Microscope photograph (4× objective) of a membrane that a urine sample was filtered through.
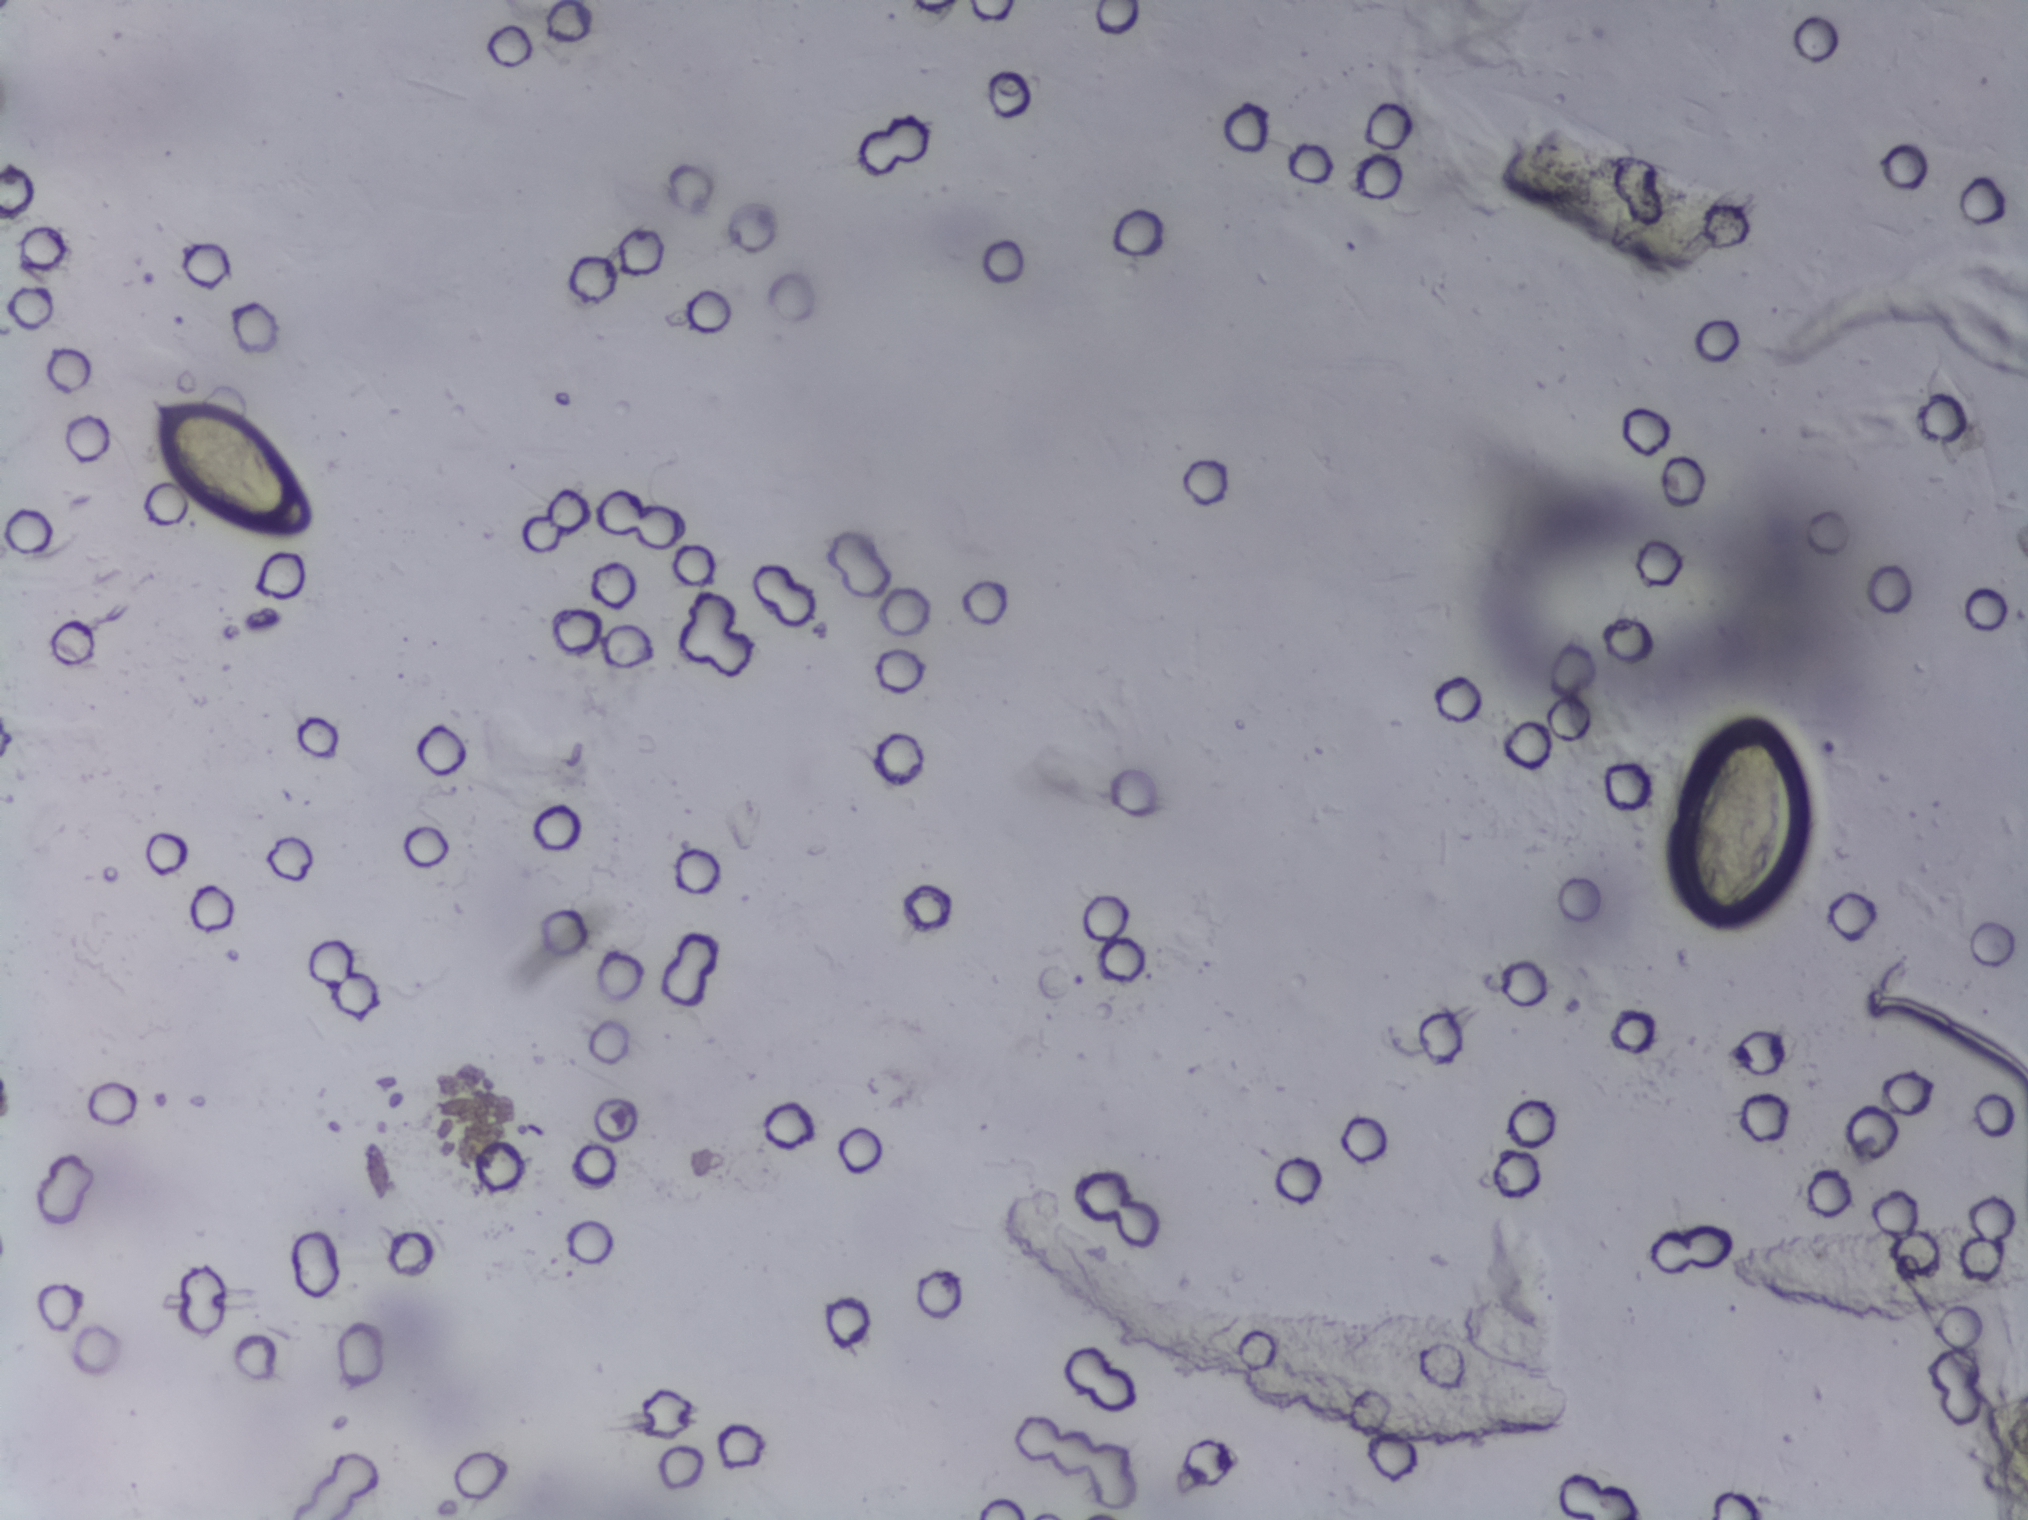
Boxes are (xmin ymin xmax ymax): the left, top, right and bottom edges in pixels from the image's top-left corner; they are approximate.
Areas outlined as Schistosoma eggs: (xmin=145 ymin=396 xmax=320 ymax=544); (xmin=1680 ymin=734 xmax=1796 ymax=915). An outlined area can hold more than one egg. A marked egg may occasionally be S. mansoni rather than S. haematobium.